Urine filter membrane photographed through a 4× microscope objective.
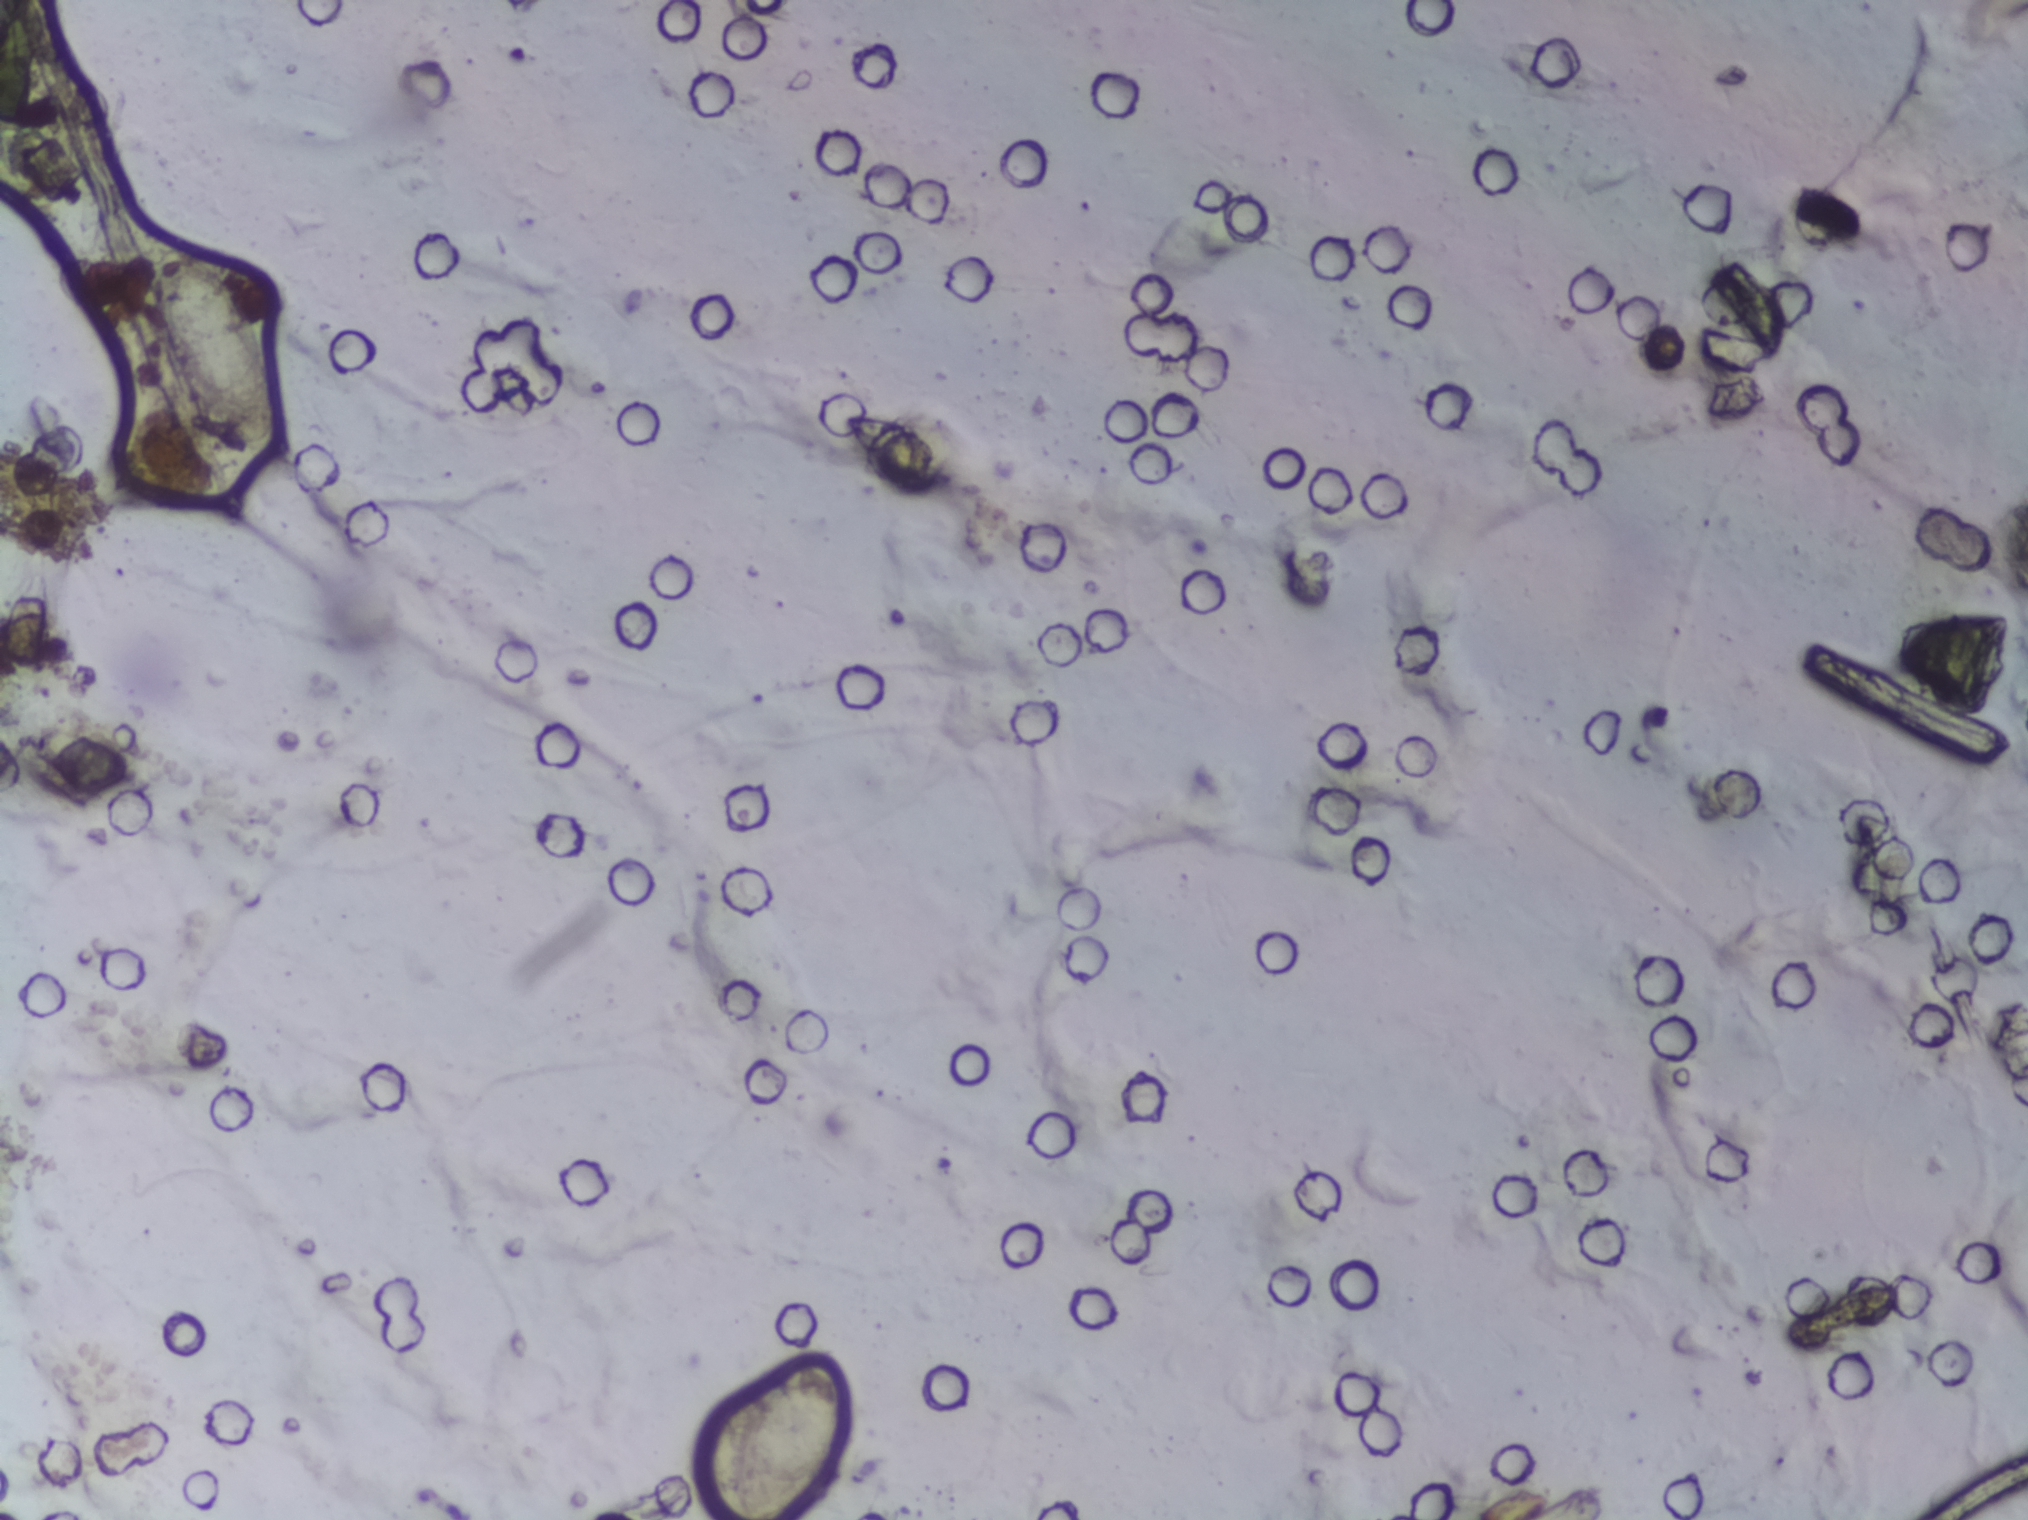
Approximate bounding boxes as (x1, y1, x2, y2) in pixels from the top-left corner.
The expert annotation outlines Schistosoma eggs at (142, 242, 276, 444) and (722, 1348, 855, 1519) (reaching the bottom edge of the frame). The marked pixels themselves, not the boxes around them, cover about 1.1% of the image. Eggs that touch can end up inside the same outlined area. Any one outlined egg may, rarely, be S. mansoni rather than S. haematobium.